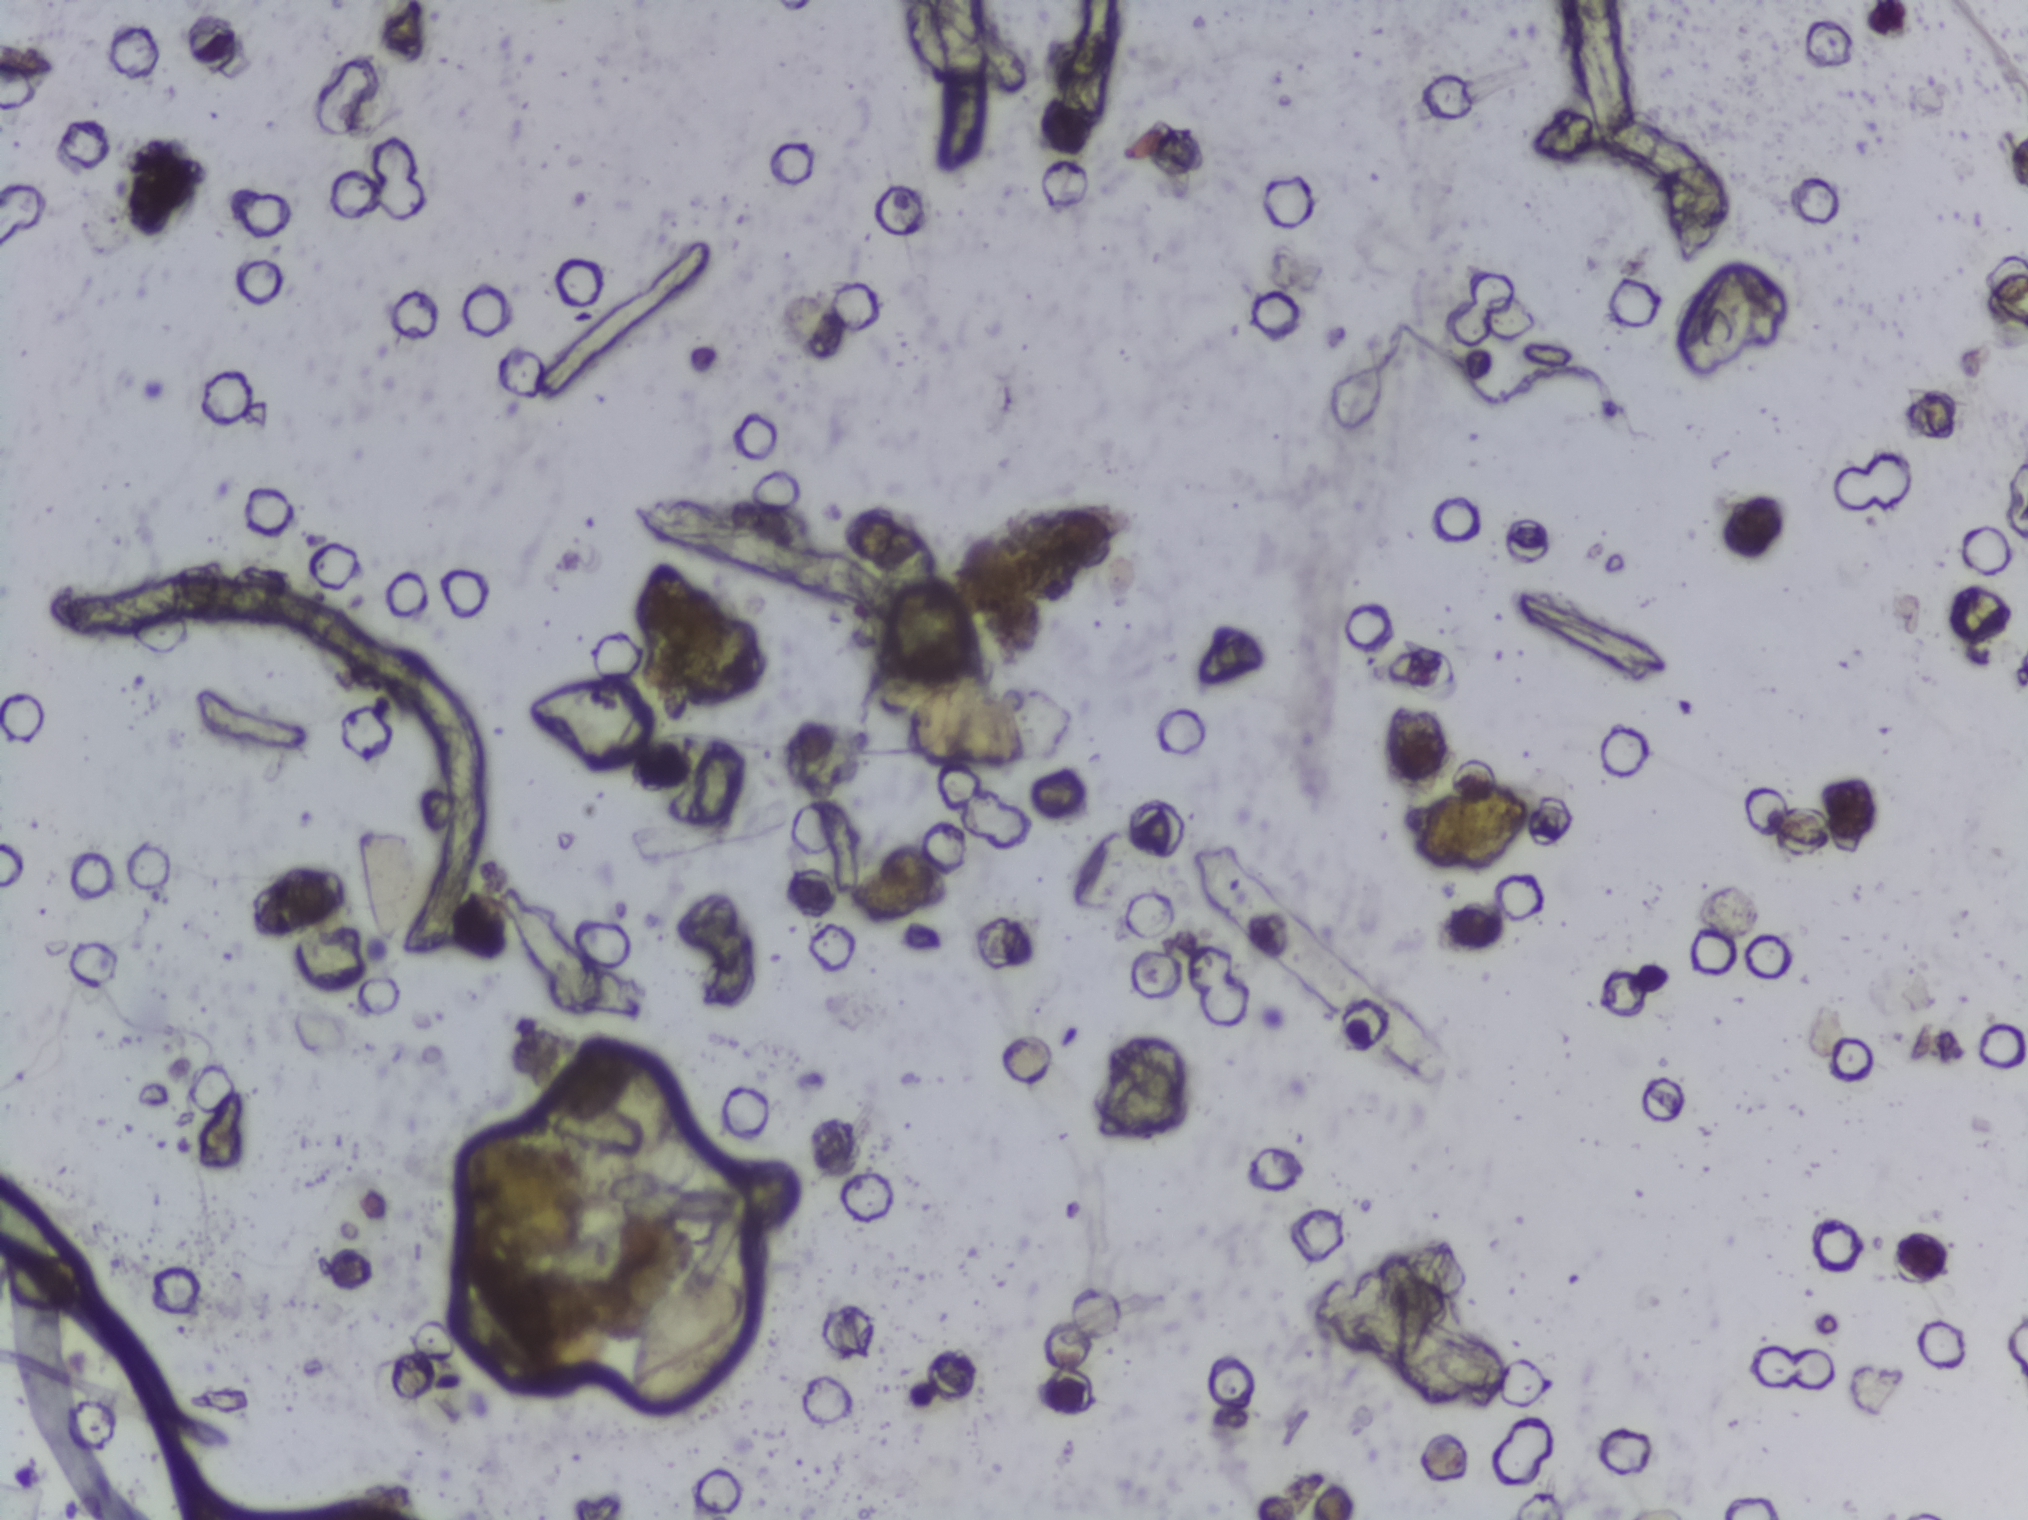
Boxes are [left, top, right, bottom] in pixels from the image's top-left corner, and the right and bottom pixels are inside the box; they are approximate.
{"schistosoma_egg_areas_xyxy_px": [[623, 1234, 766, 1418]]}
An outlined area can hold more than one egg.
Urine filtration membrane under a 4× objective, photographed by an automated digital microscope.